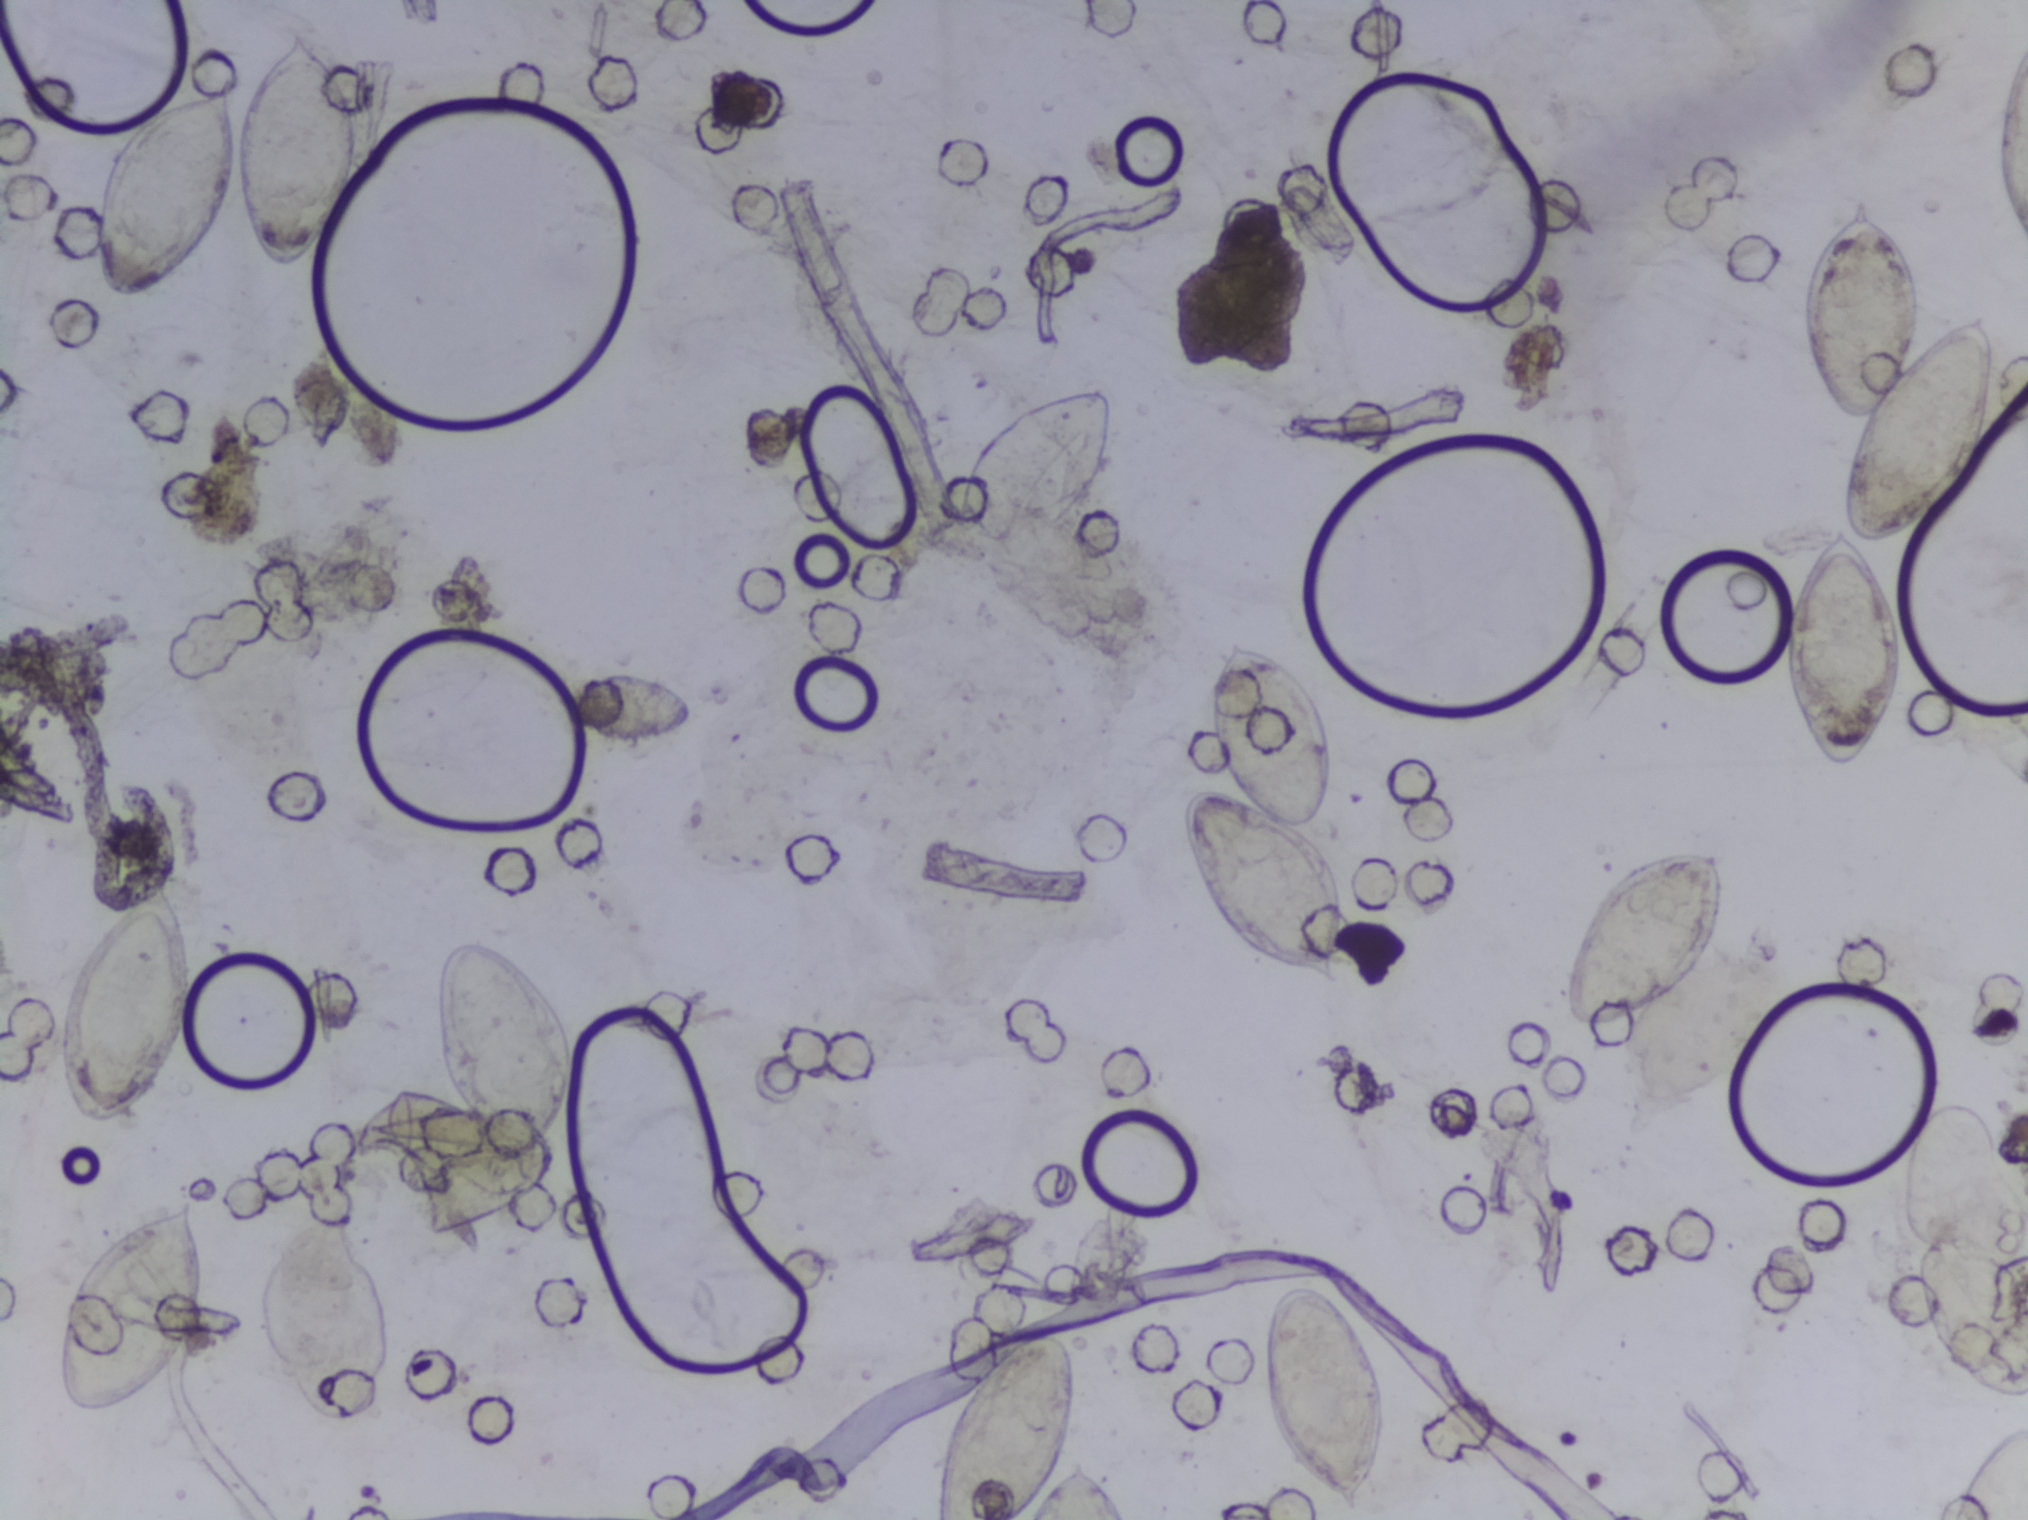
Urine filtration membrane under a 4× objective, photographed by an automated digital microscope. Field of view: about 1.5 mm wide and 1.1 mm high.
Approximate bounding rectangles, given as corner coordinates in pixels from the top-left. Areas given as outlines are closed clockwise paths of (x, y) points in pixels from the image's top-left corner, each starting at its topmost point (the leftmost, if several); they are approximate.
Areas outlined as Schistosoma eggs, left to right:
1. box (x1=54, y1=1195, x2=209, y2=1419)
2. box (x1=56, y1=873, x2=197, y2=1128)
3. box (x1=88, y1=31, x2=360, y2=301)
4. box (x1=438, y1=937, x2=575, y2=1165)
5. box (x1=559, y1=670, x2=691, y2=743)
6. box (x1=936, y1=1332, x2=1136, y2=1519) (reaching the bottom edge of the frame)
7. box (x1=951, y1=386, x2=1117, y2=553)
8. box (x1=1184, y1=639, x2=1345, y2=987)
9. box (x1=1266, y1=1285, x2=1383, y2=1514)
10. box (x1=1559, y1=849, x2=1727, y2=1030)
11. outline (1860, 191), (1894, 222), (1911, 250), (1917, 335), (1908, 359), (1944, 326), (1987, 308), (1994, 334), (1994, 405), (1988, 444), (1964, 493), (1901, 544), (1868, 549), (1895, 604), (1898, 680), (1865, 756), (1854, 767), (1831, 770), (1800, 742), (1788, 720), (1780, 642), (1805, 558), (1840, 521), (1847, 462), (1869, 421), (1849, 421), (1822, 400), (1800, 331), (1803, 293), (1820, 247) (a cluster of eggs)
12. box (x1=1907, y1=1229, x2=2027, y2=1394) (reaching the right edge of the frame)
13. box (x1=1952, y1=1421, x2=2027, y2=1519) (reaching the right and bottom edges of the frame)
A single outlined area may contain several eggs.